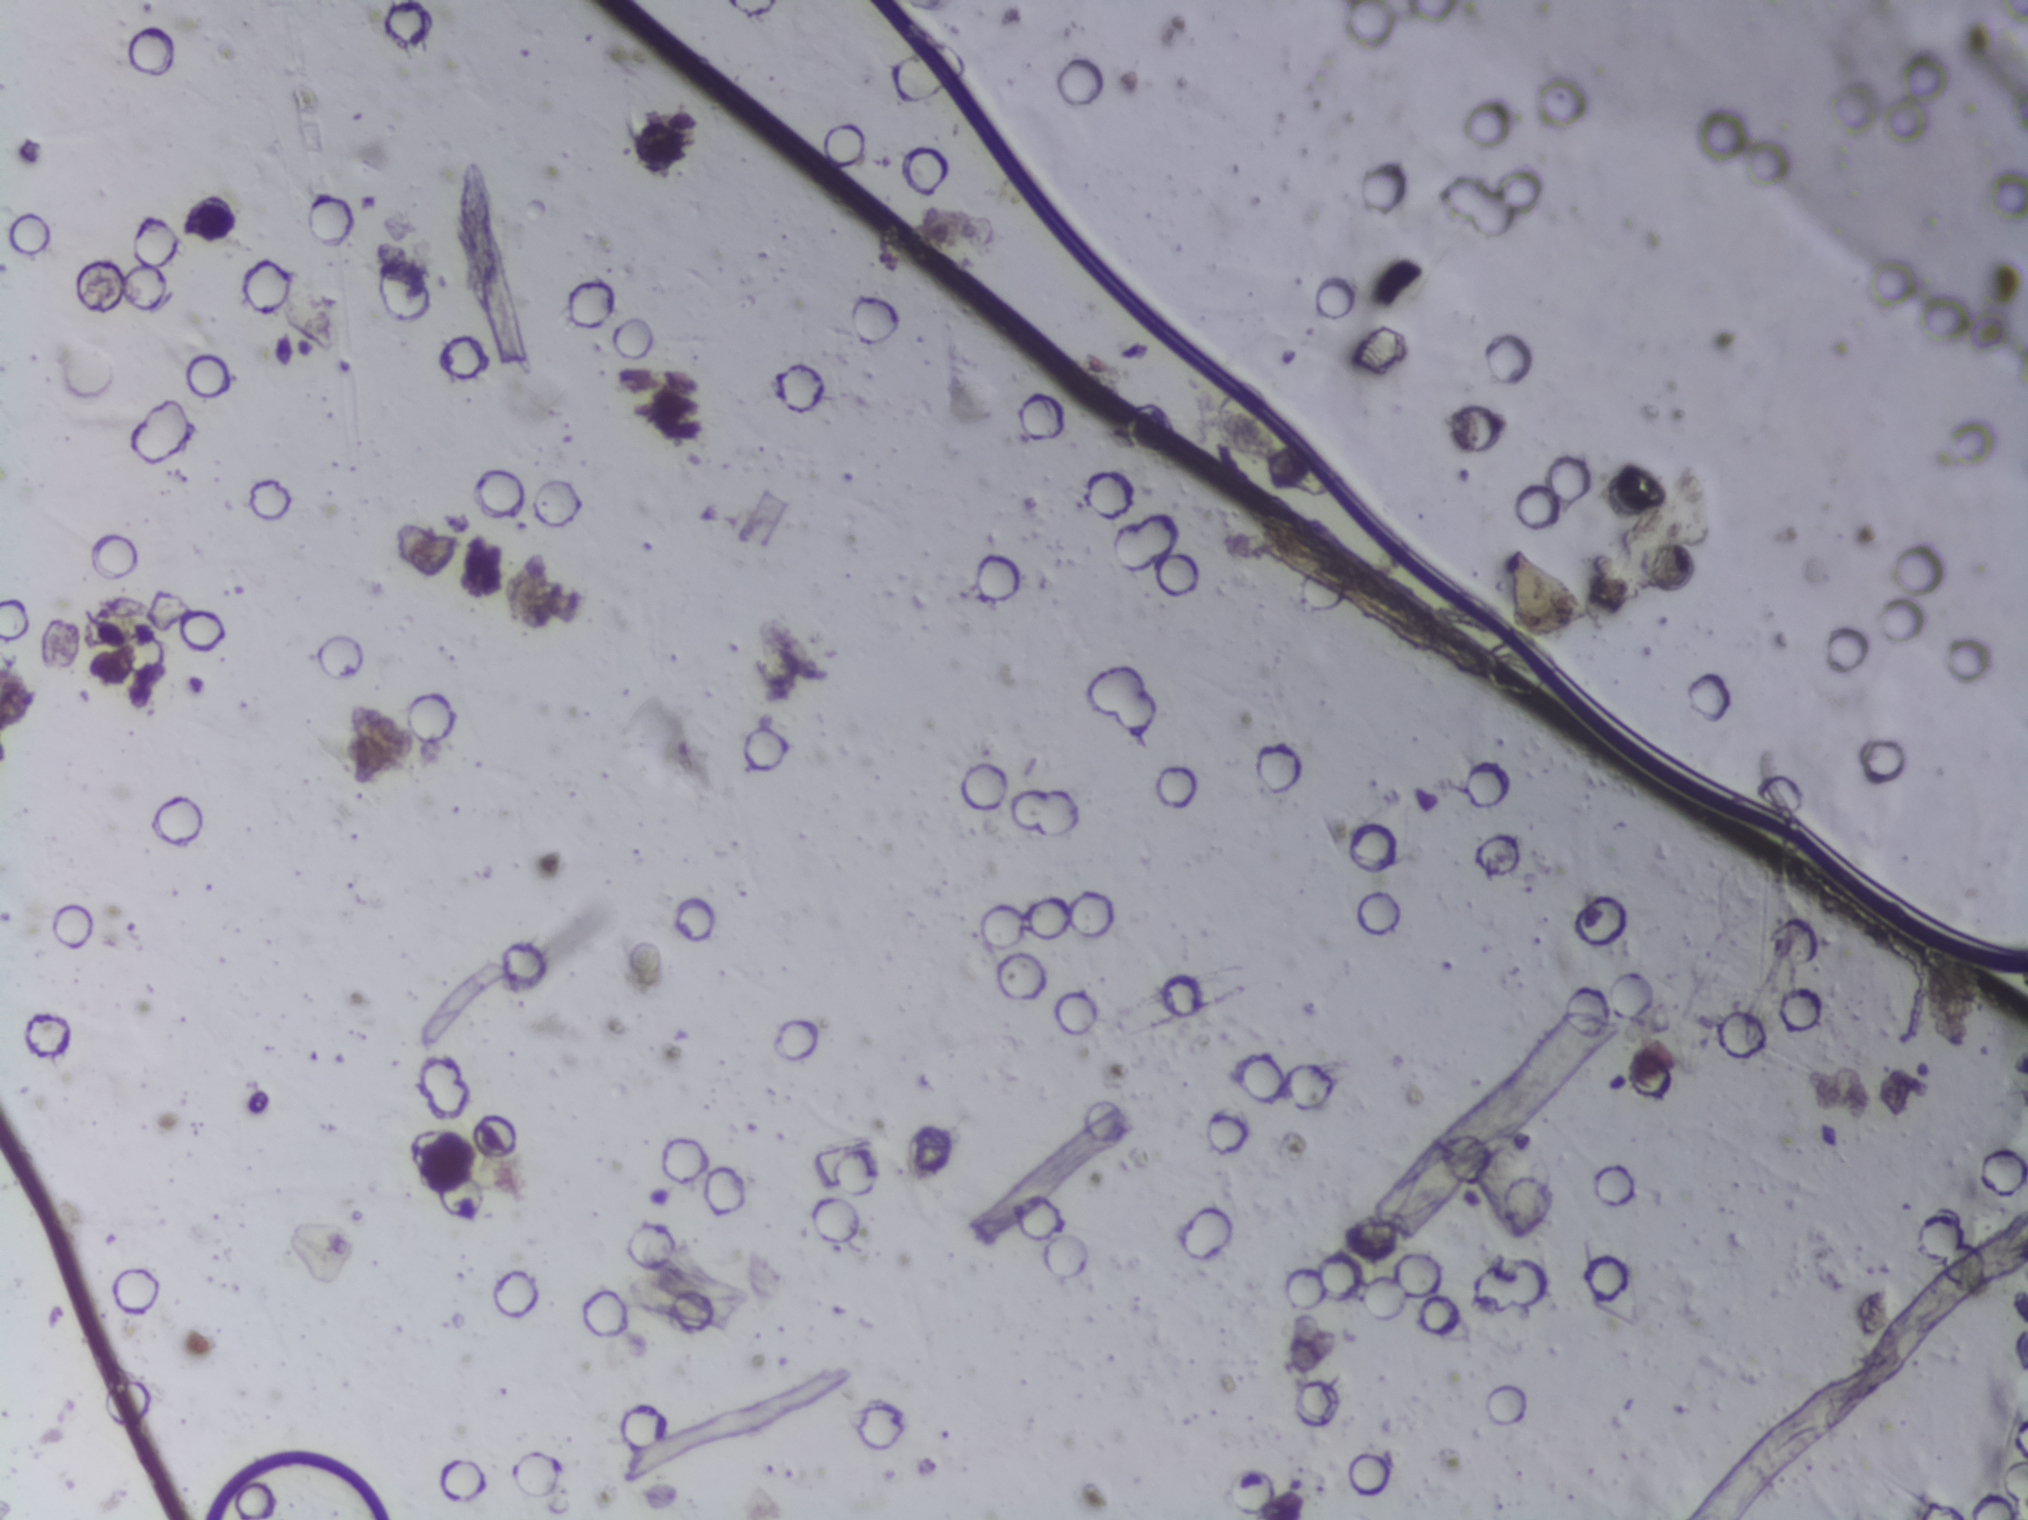
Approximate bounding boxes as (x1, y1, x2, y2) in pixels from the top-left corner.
The expert annotation marks no Schistosoma egg in this field of view.
Urine filter membrane photographed through a 4× microscope objective. The image covers about 1.5 × 1.1 mm of the membrane.